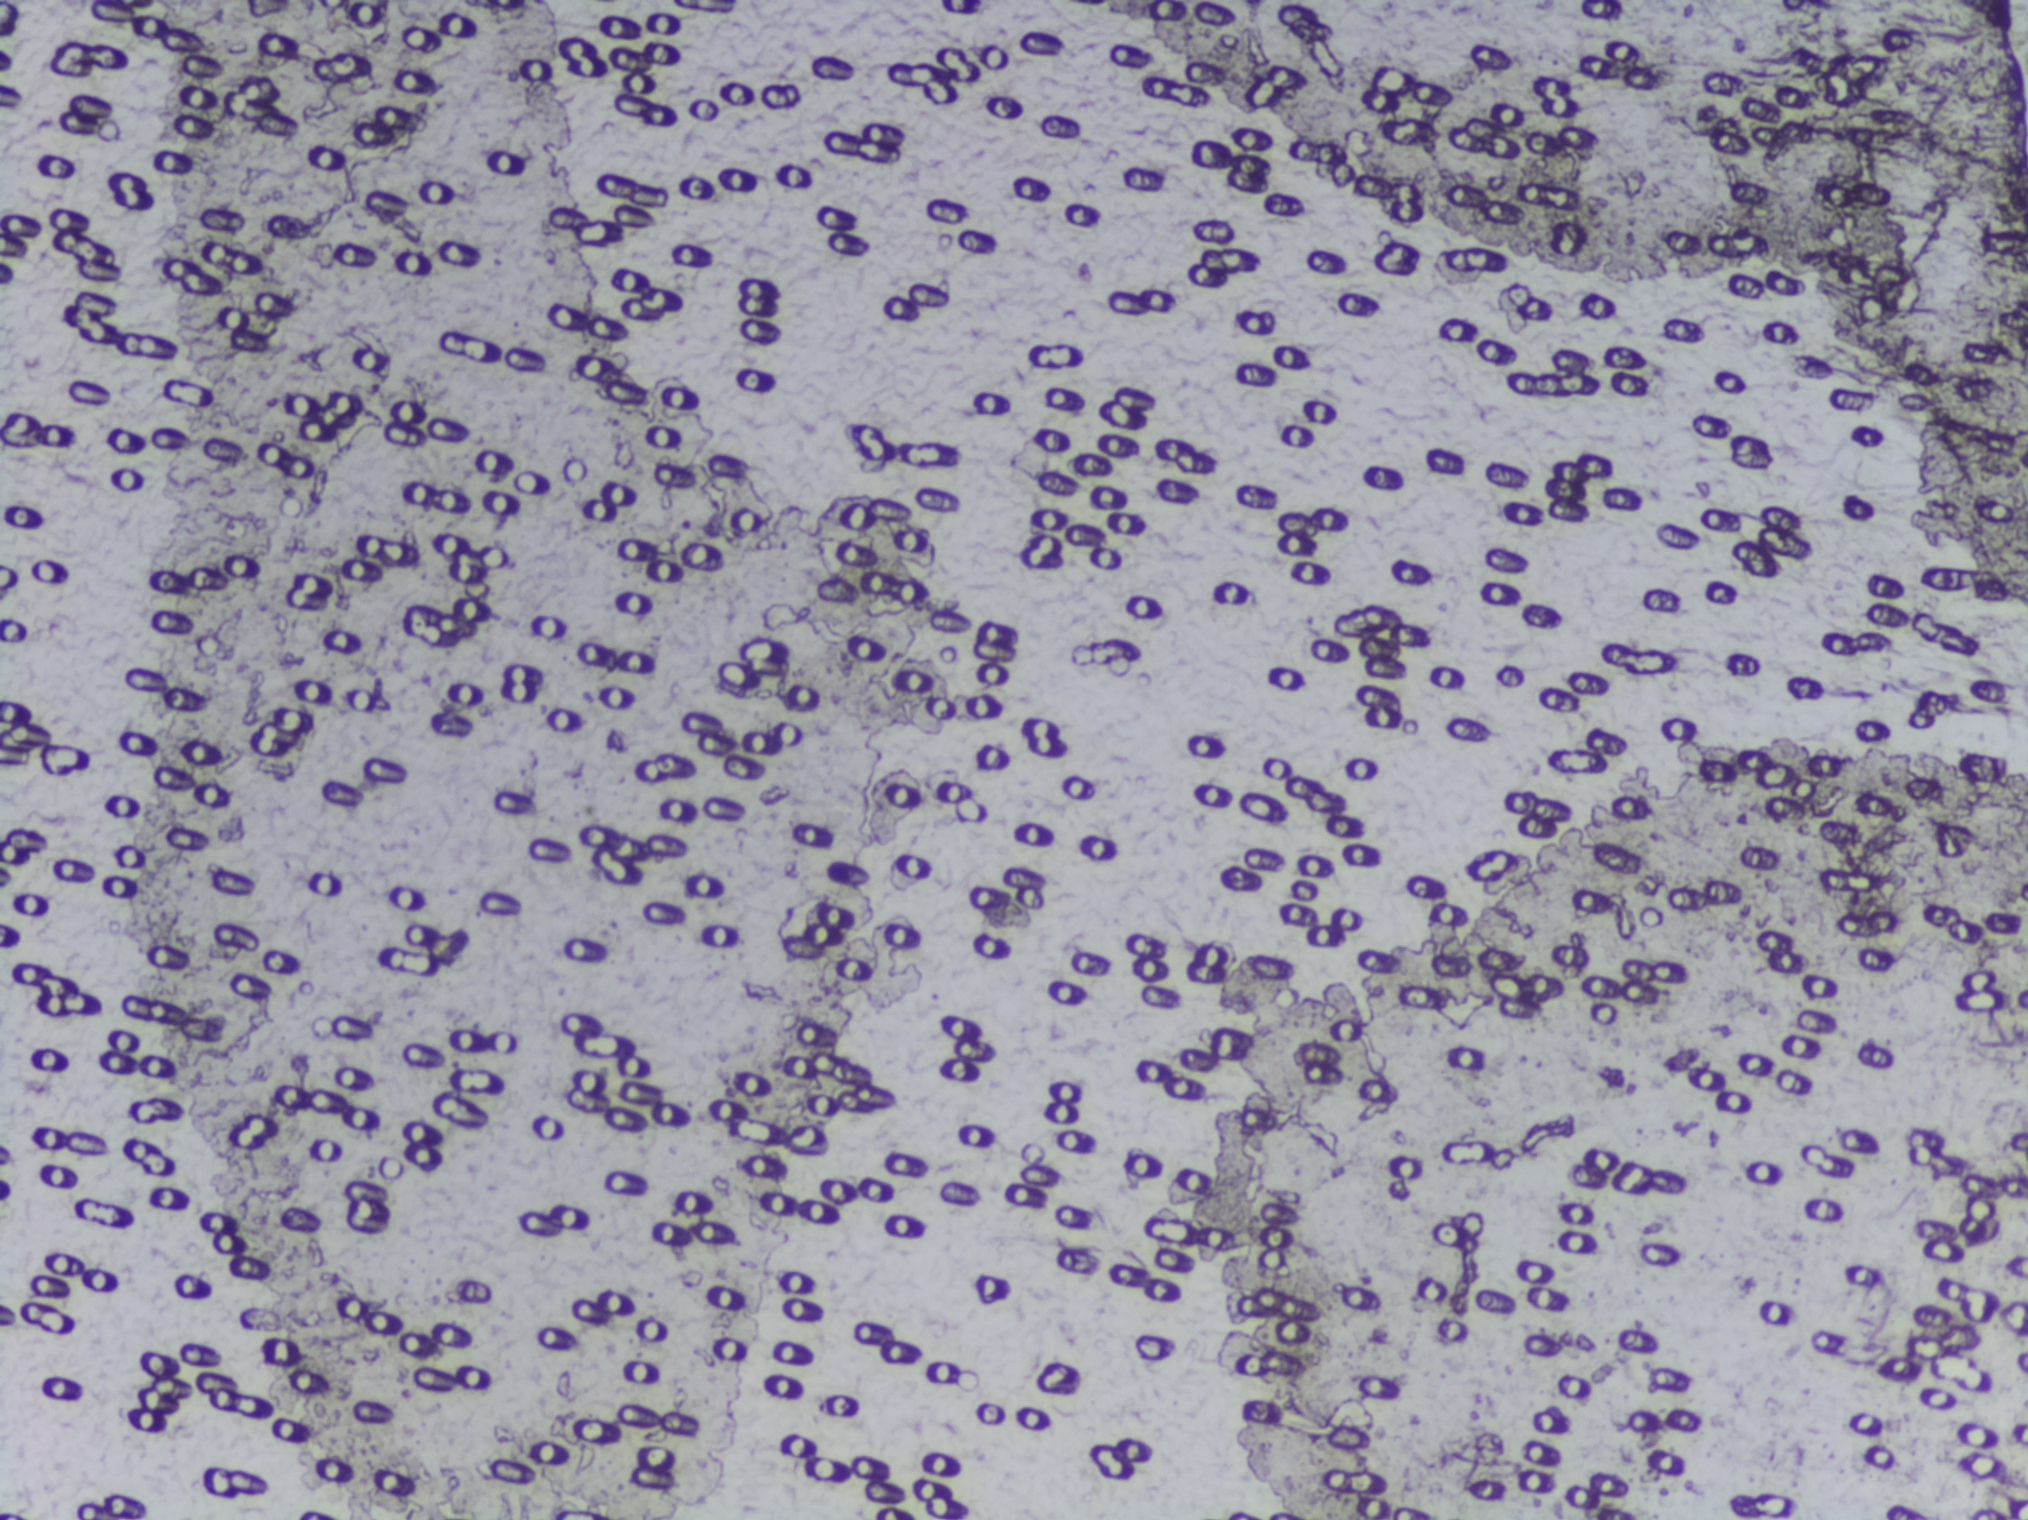
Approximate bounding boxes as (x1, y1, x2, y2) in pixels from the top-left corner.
The expert annotation outlines no Schistosoma egg in this image.
Urine filtration membrane under a 4× objective, photographed by an automated digital microscope. Field of view: about 1.5 mm wide and 1.1 mm high.